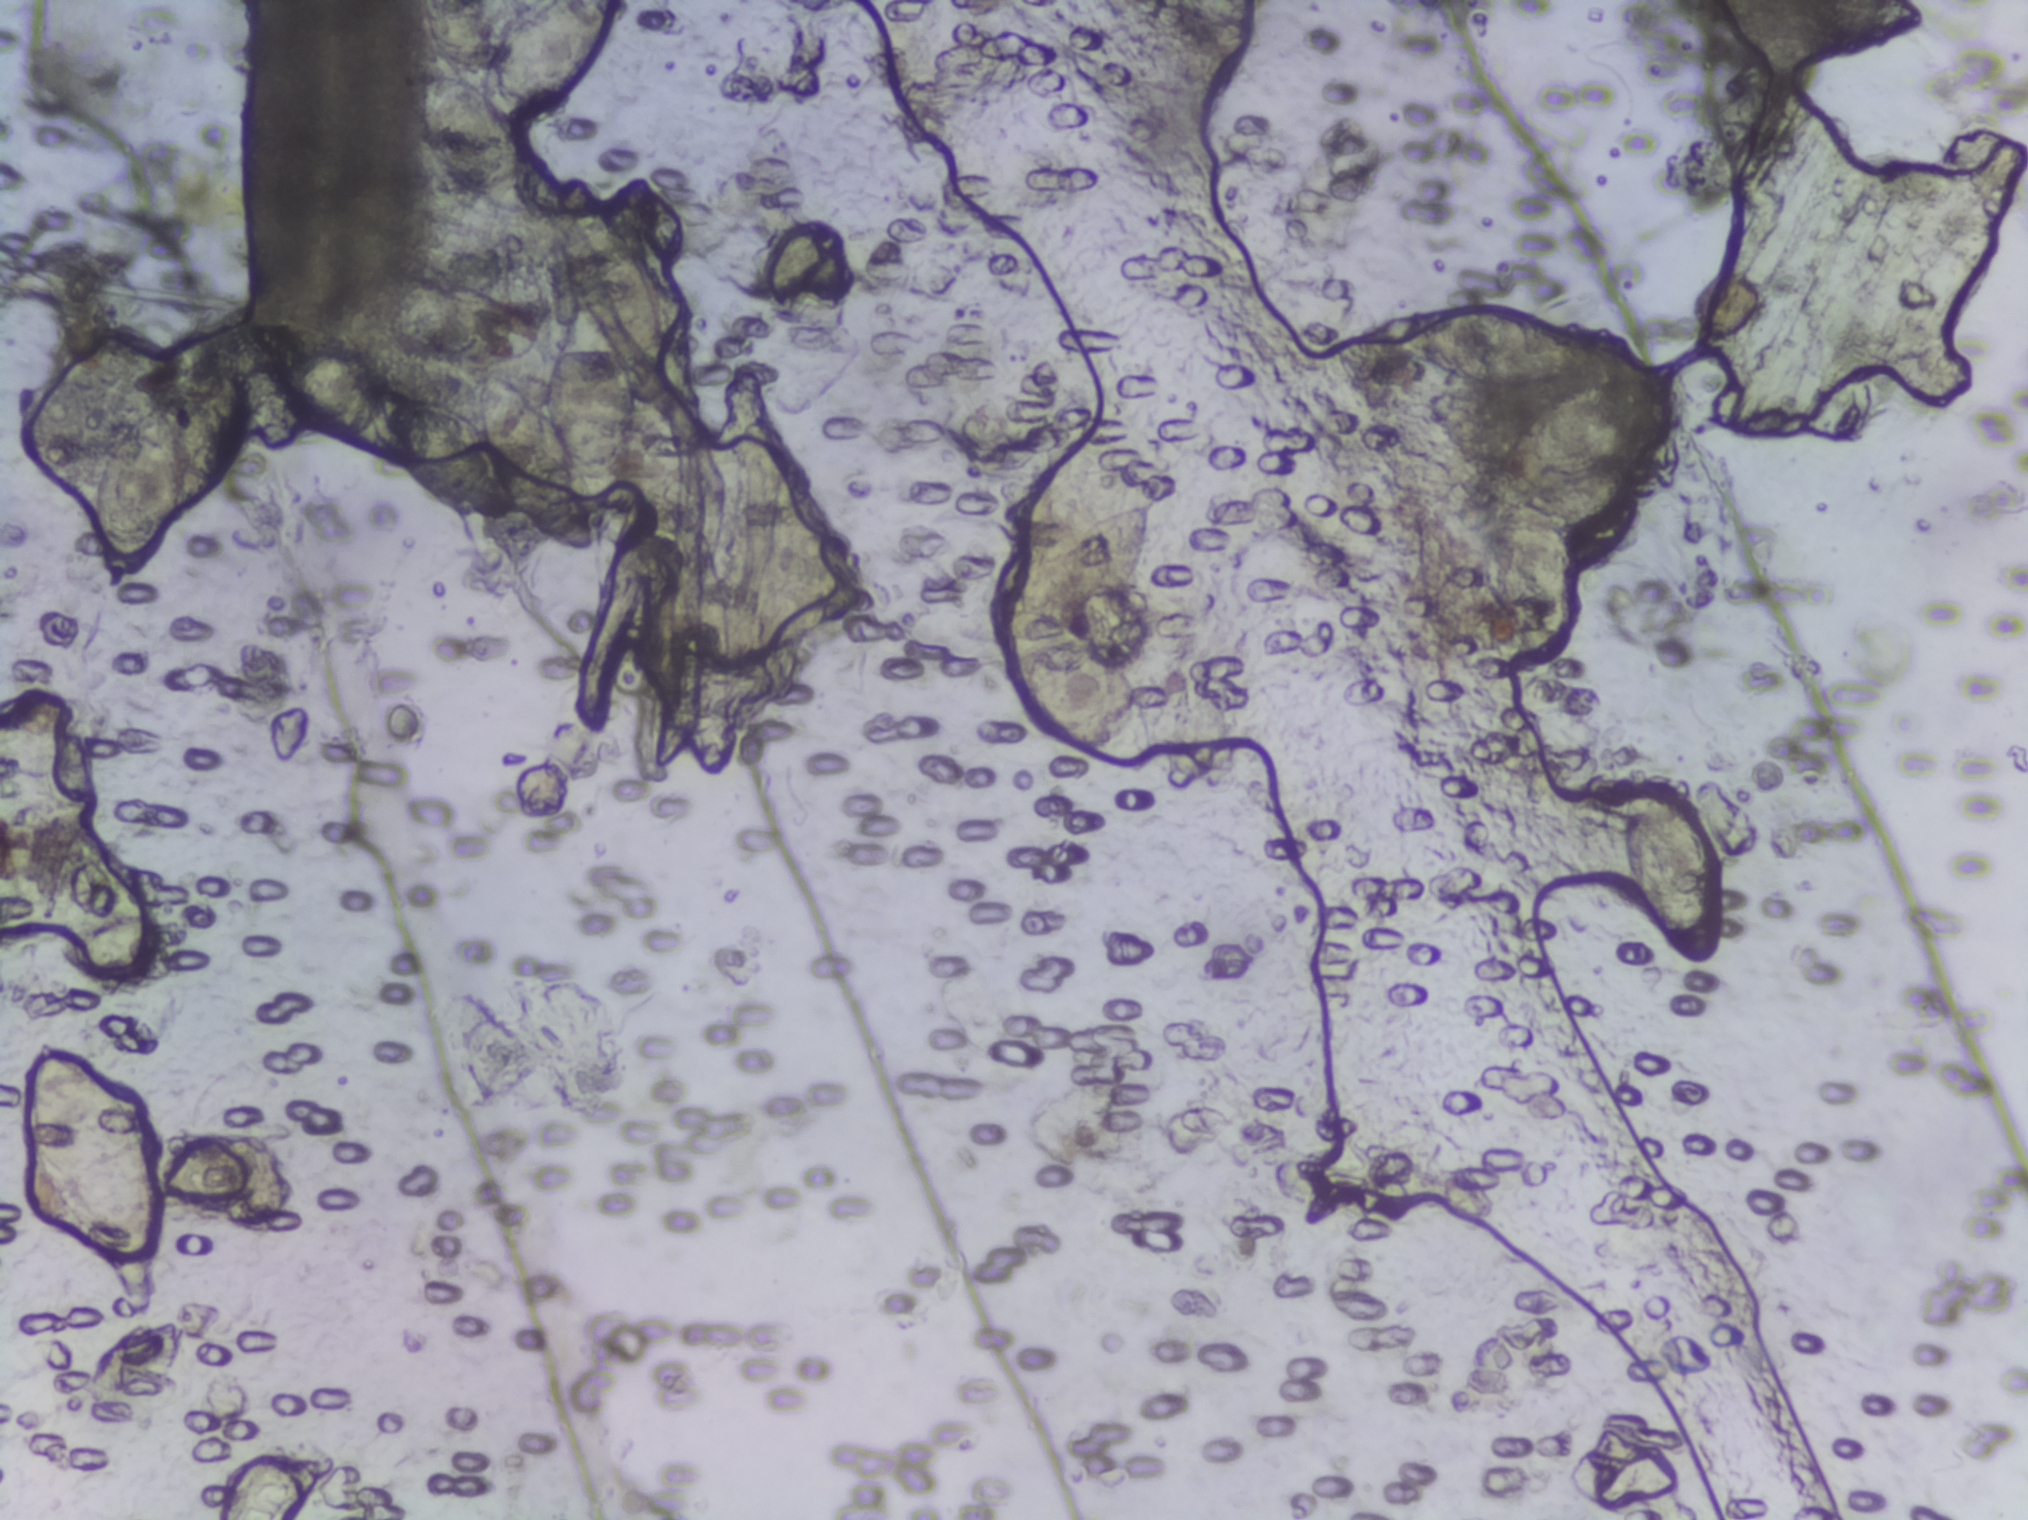
Urine filtration membrane under a 4× objective, photographed by an automated digital microscope. Field of view: about 1.5 mm wide and 1.1 mm high.
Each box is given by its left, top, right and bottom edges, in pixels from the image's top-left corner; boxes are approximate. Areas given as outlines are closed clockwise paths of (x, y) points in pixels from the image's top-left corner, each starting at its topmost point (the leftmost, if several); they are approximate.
Schistosoma eggs are outlined in eight areas of this image, listed from left to right: box (left=19, top=1029, right=164, bottom=1272); box (left=89, top=357, right=250, bottom=590); box (left=337, top=278, right=633, bottom=548) (a cluster of eggs); outline (537, 0), (622, 2), (581, 85), (541, 115), (511, 126), (537, 205), (507, 214), (436, 174), (422, 151), (406, 89), (424, 69), (447, 70), (480, 85), (498, 37) (reaching the top edge of the frame); box (left=1020, top=499, right=1158, bottom=617); box (left=1377, top=302, right=1585, bottom=384); outline (1637, 372), (1664, 375), (1666, 394), (1624, 450), (1586, 472), (1515, 482), (1540, 495), (1563, 527), (1575, 579), (1575, 632), (1562, 654), (1535, 664), (1510, 629), (1490, 568), (1493, 499), (1514, 481), (1495, 473), (1496, 461), (1554, 391); box (left=1617, top=766, right=1725, bottom=971). Eggs that touch can end up inside the same outlined area.